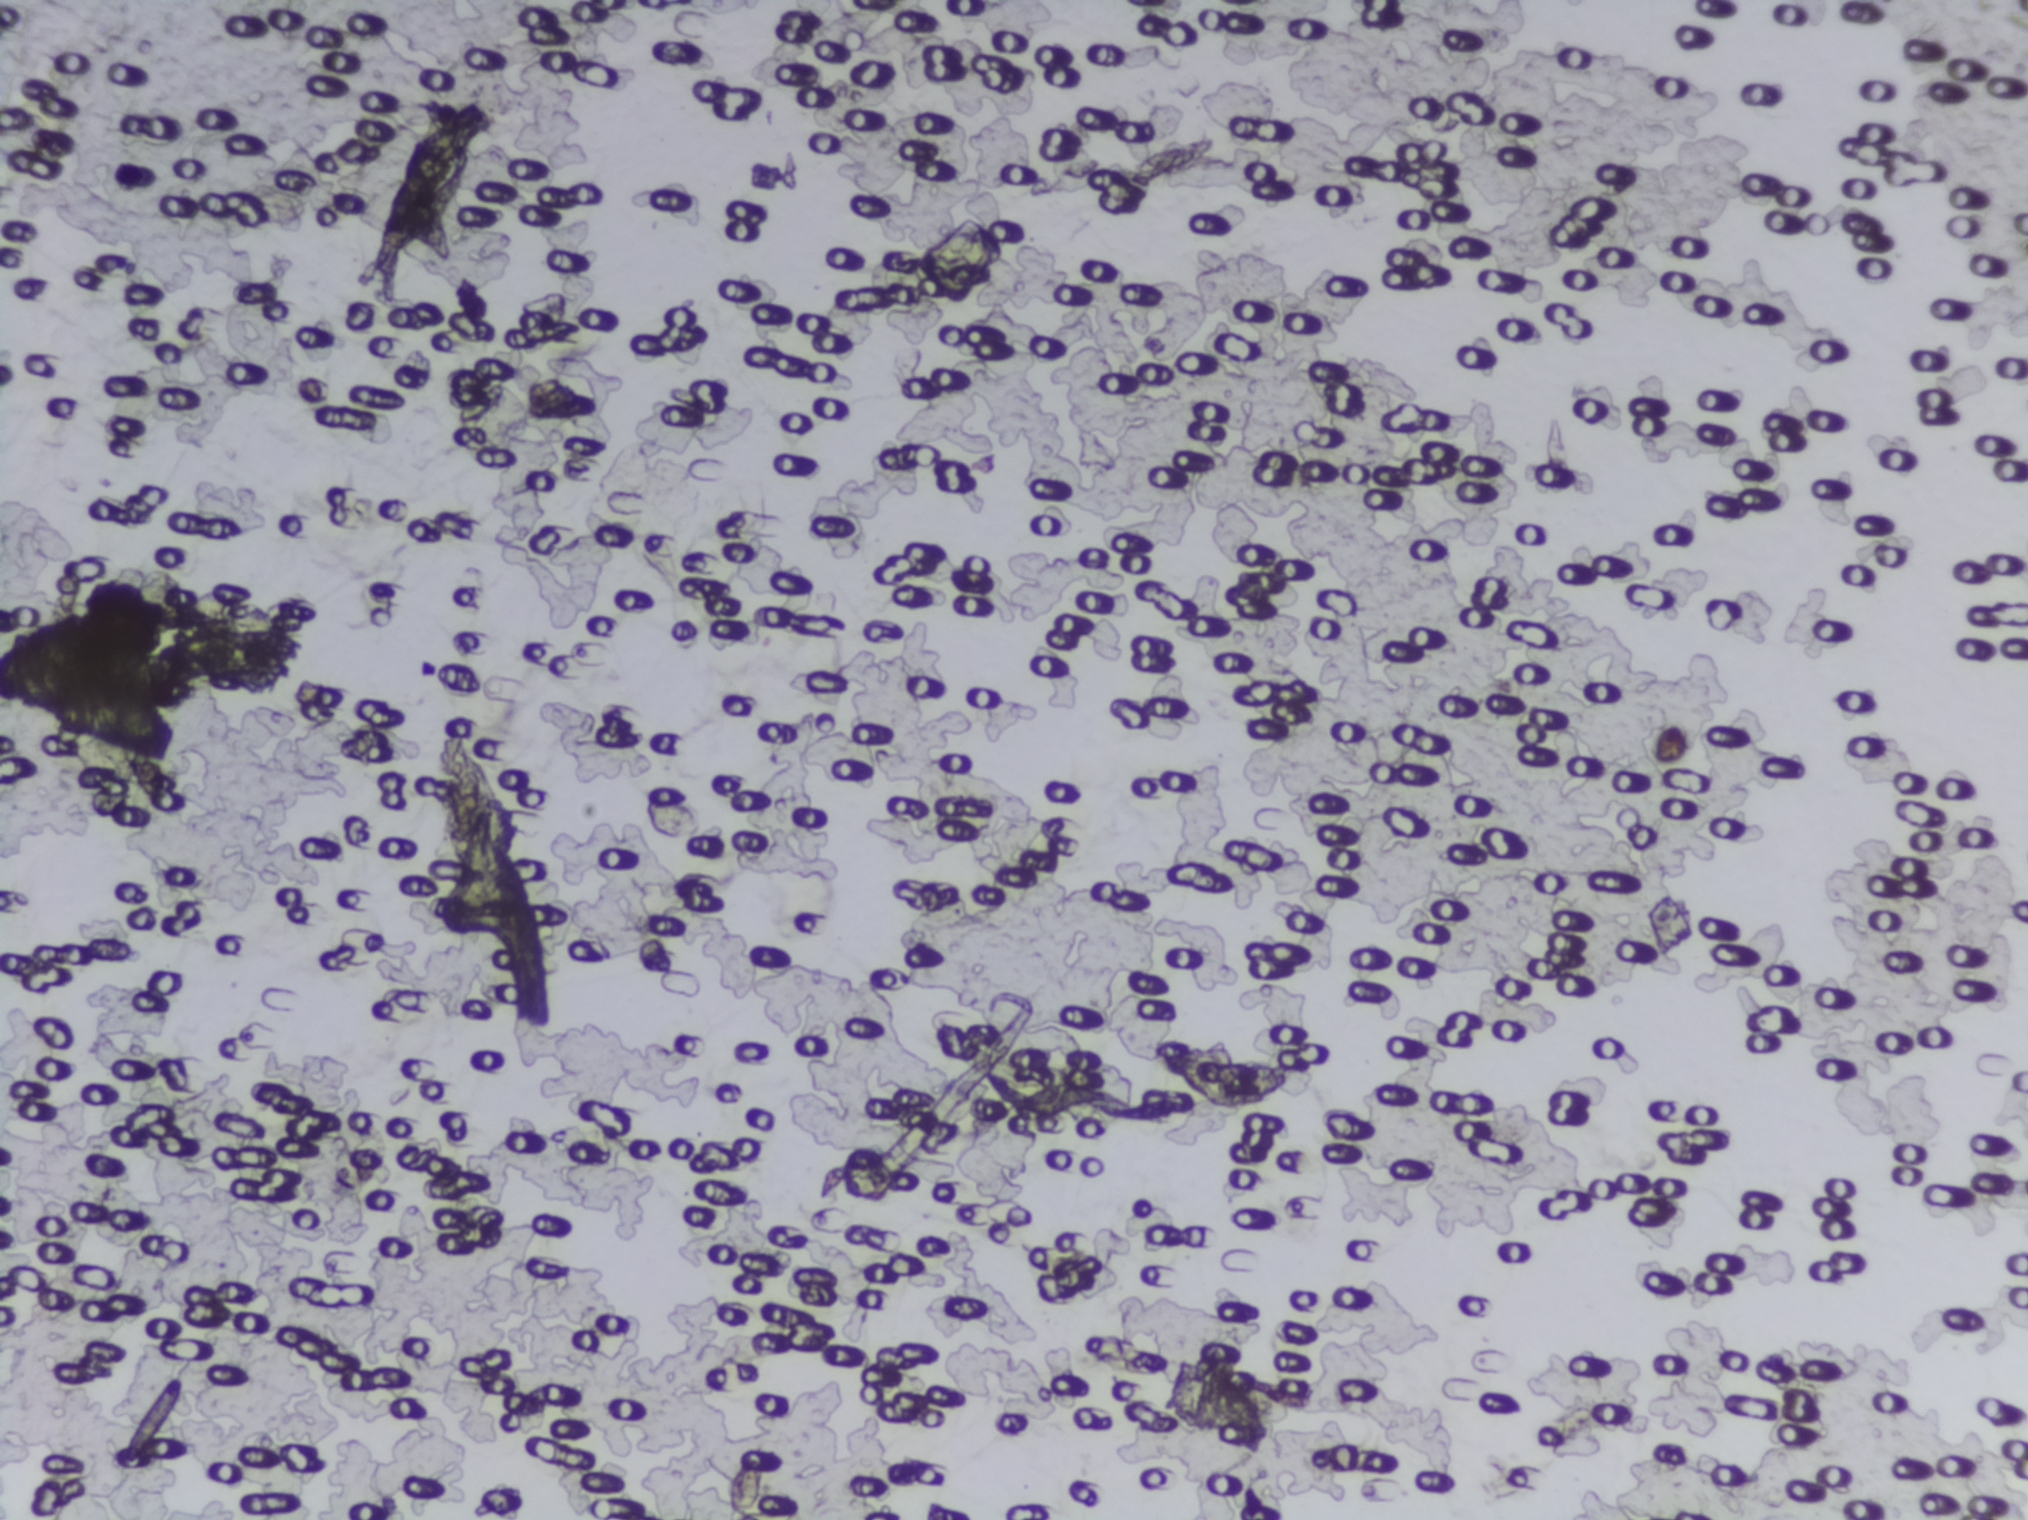
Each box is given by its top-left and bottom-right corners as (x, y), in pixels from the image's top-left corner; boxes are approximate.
No Schistosoma egg is outlined in this image's expert annotation.
Photomicrograph of a urine filtration membrane, 4× objective.